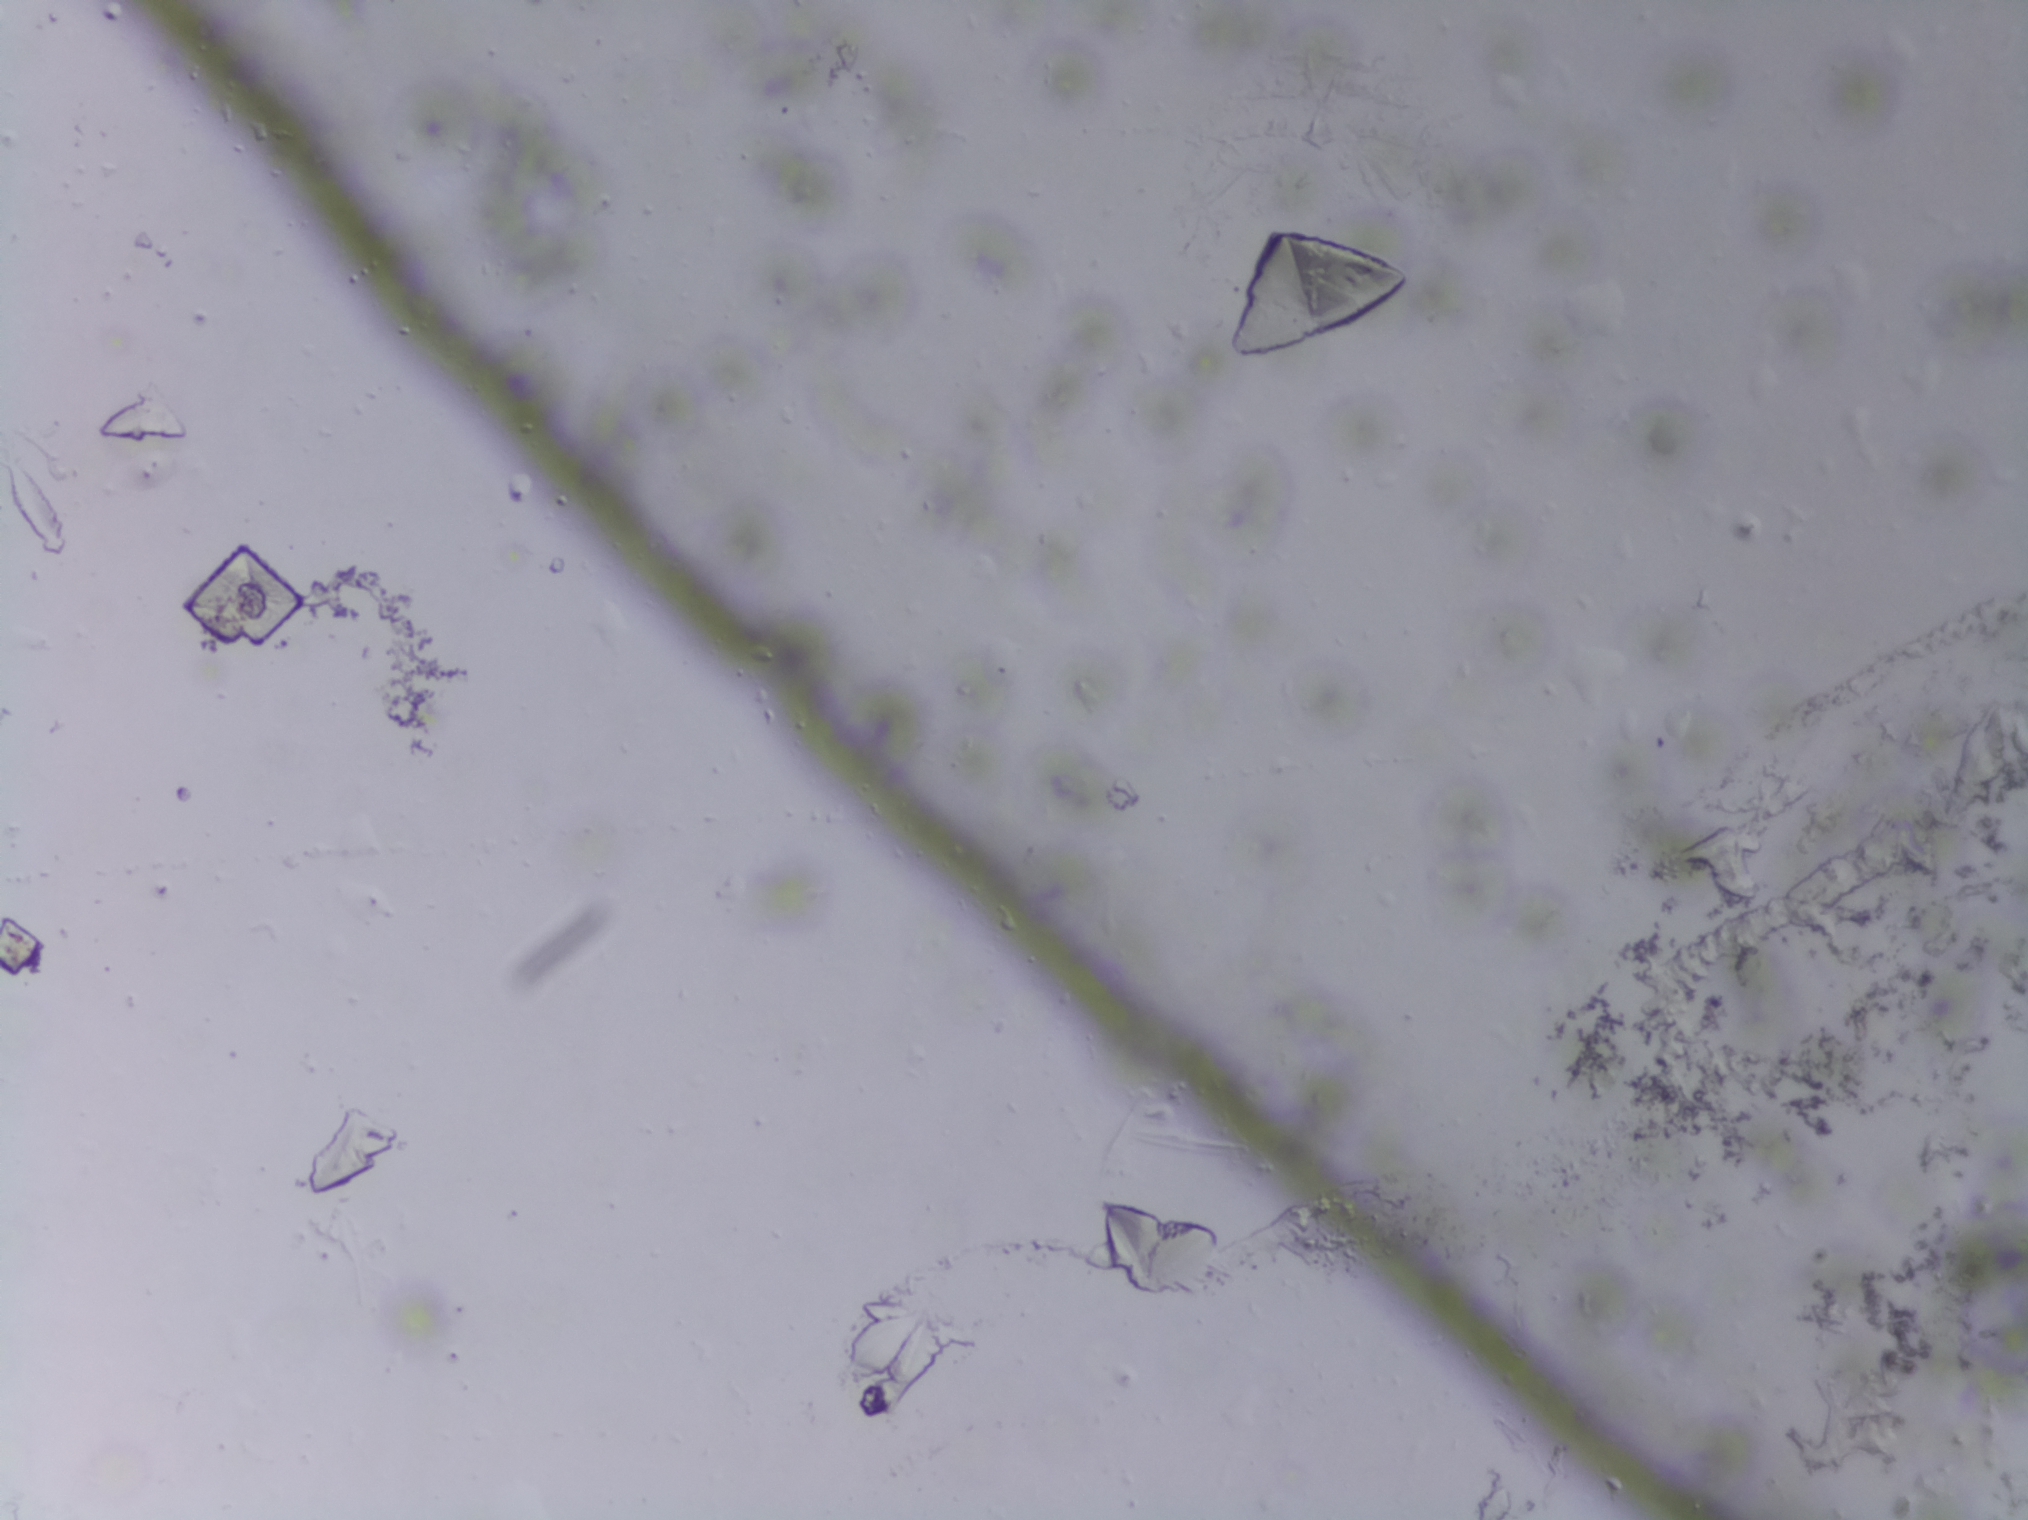
One field of view of a urine filter membrane, 4× objective, 2028 × 1520 pixels.
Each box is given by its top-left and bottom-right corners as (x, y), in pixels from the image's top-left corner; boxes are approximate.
Schistosoma eggs: none outlined.